Photomicrograph of a urine filtration membrane, 4× objective.
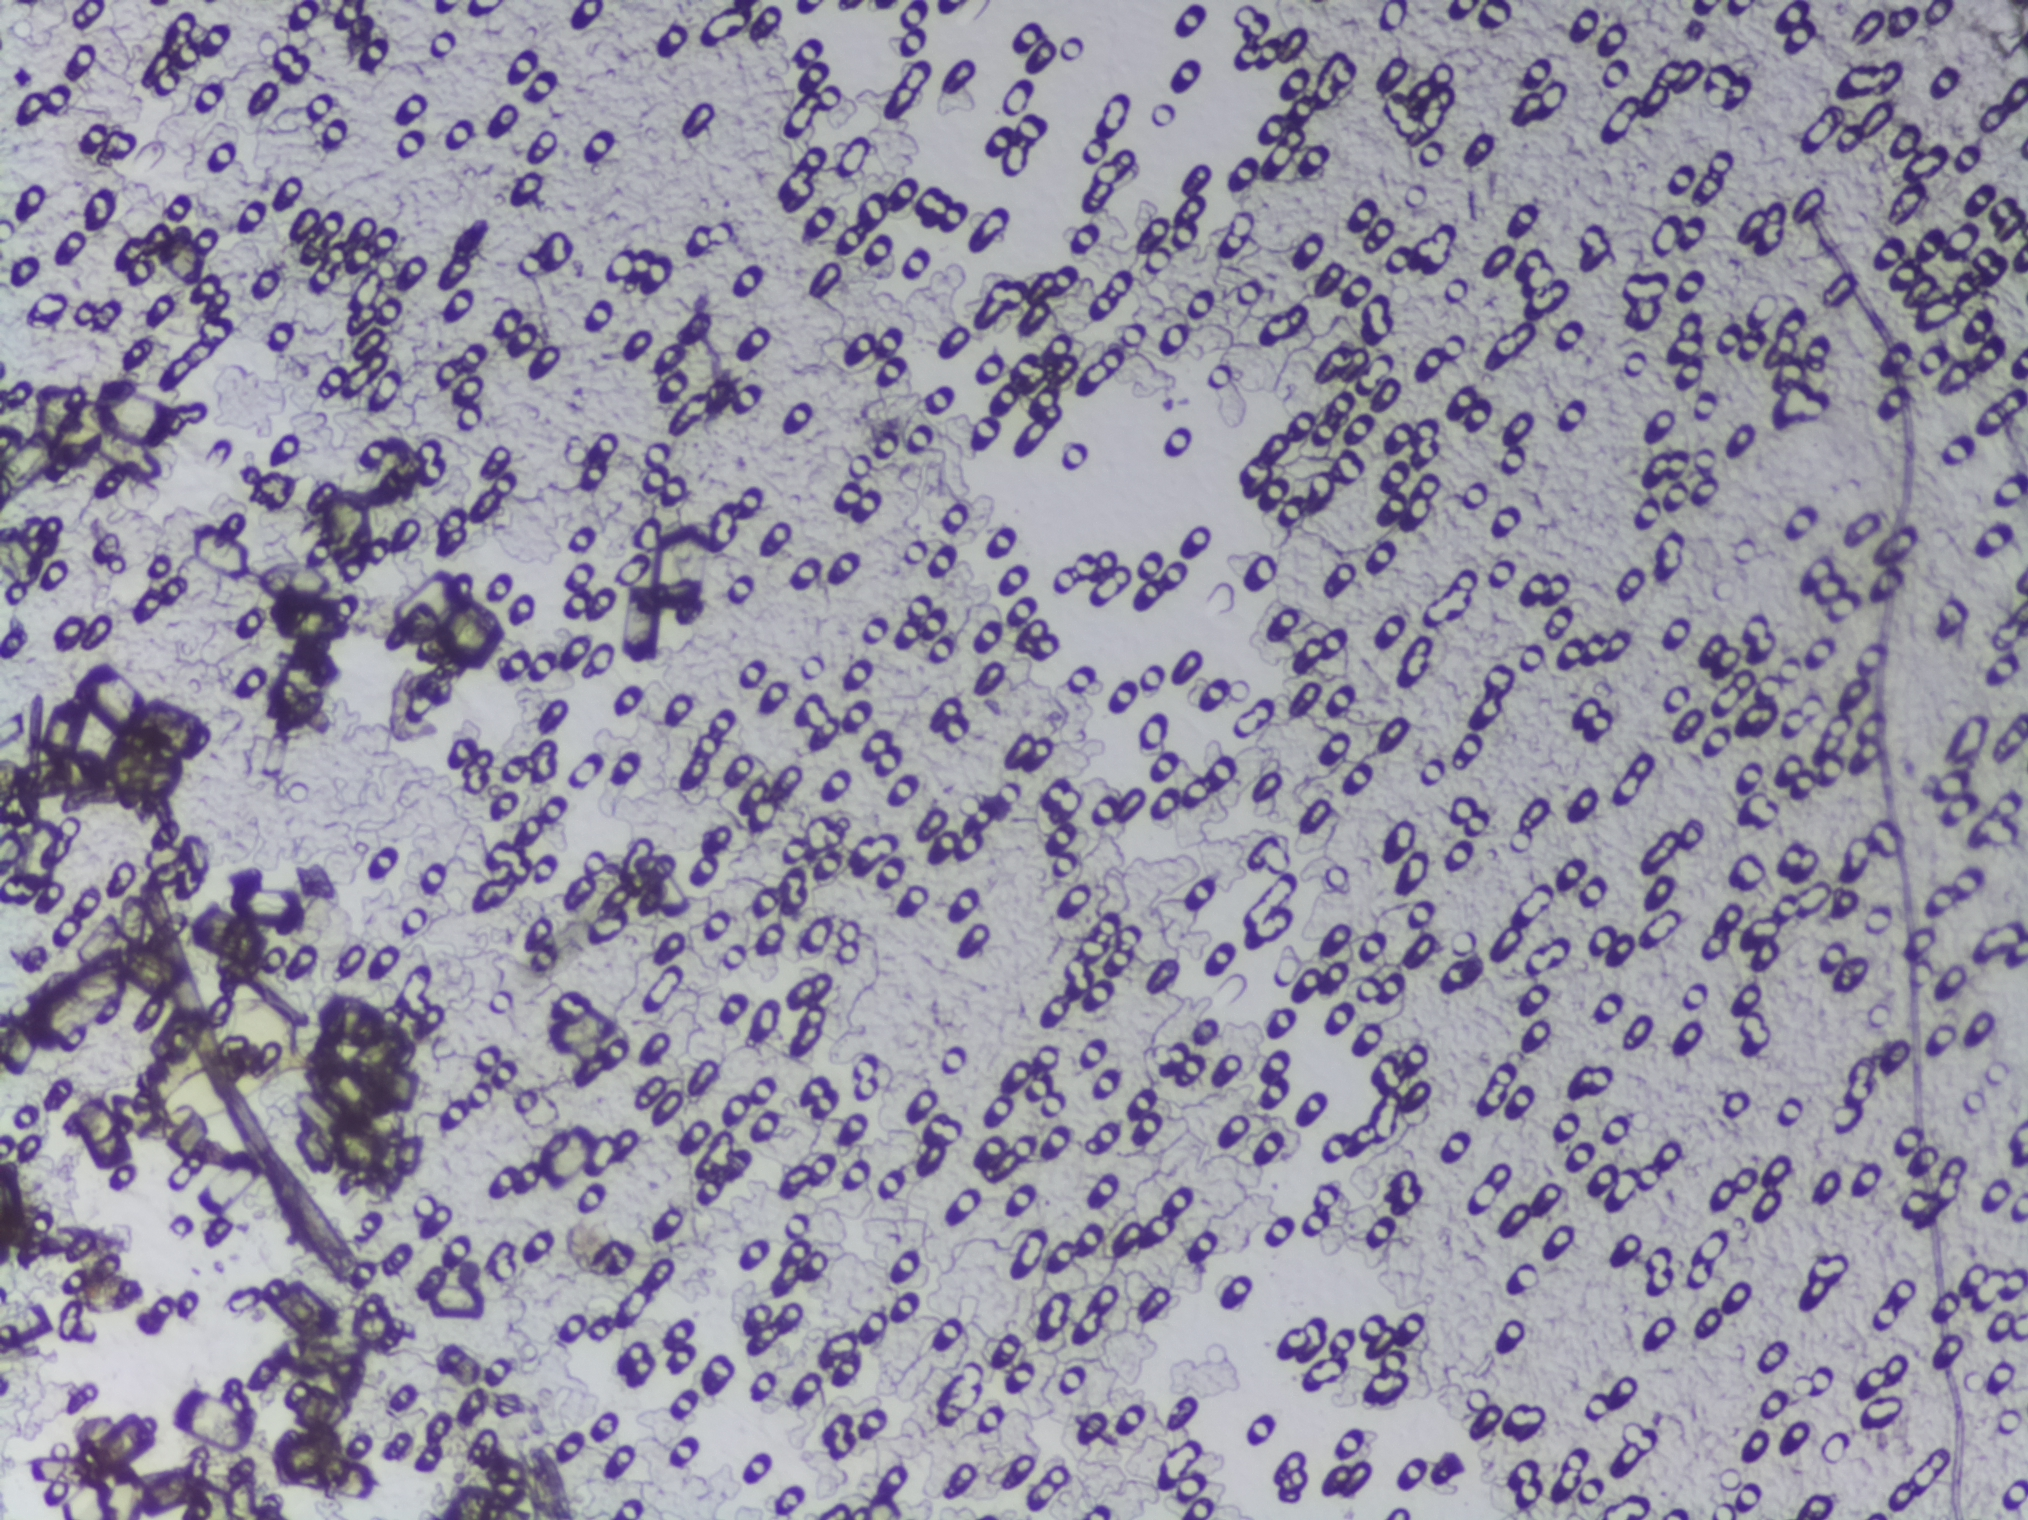
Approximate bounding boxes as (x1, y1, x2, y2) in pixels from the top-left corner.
One area of this image is outlined as Schistosoma eggs: (123, 988, 322, 1129). Eggs that touch can end up inside the same outlined area.